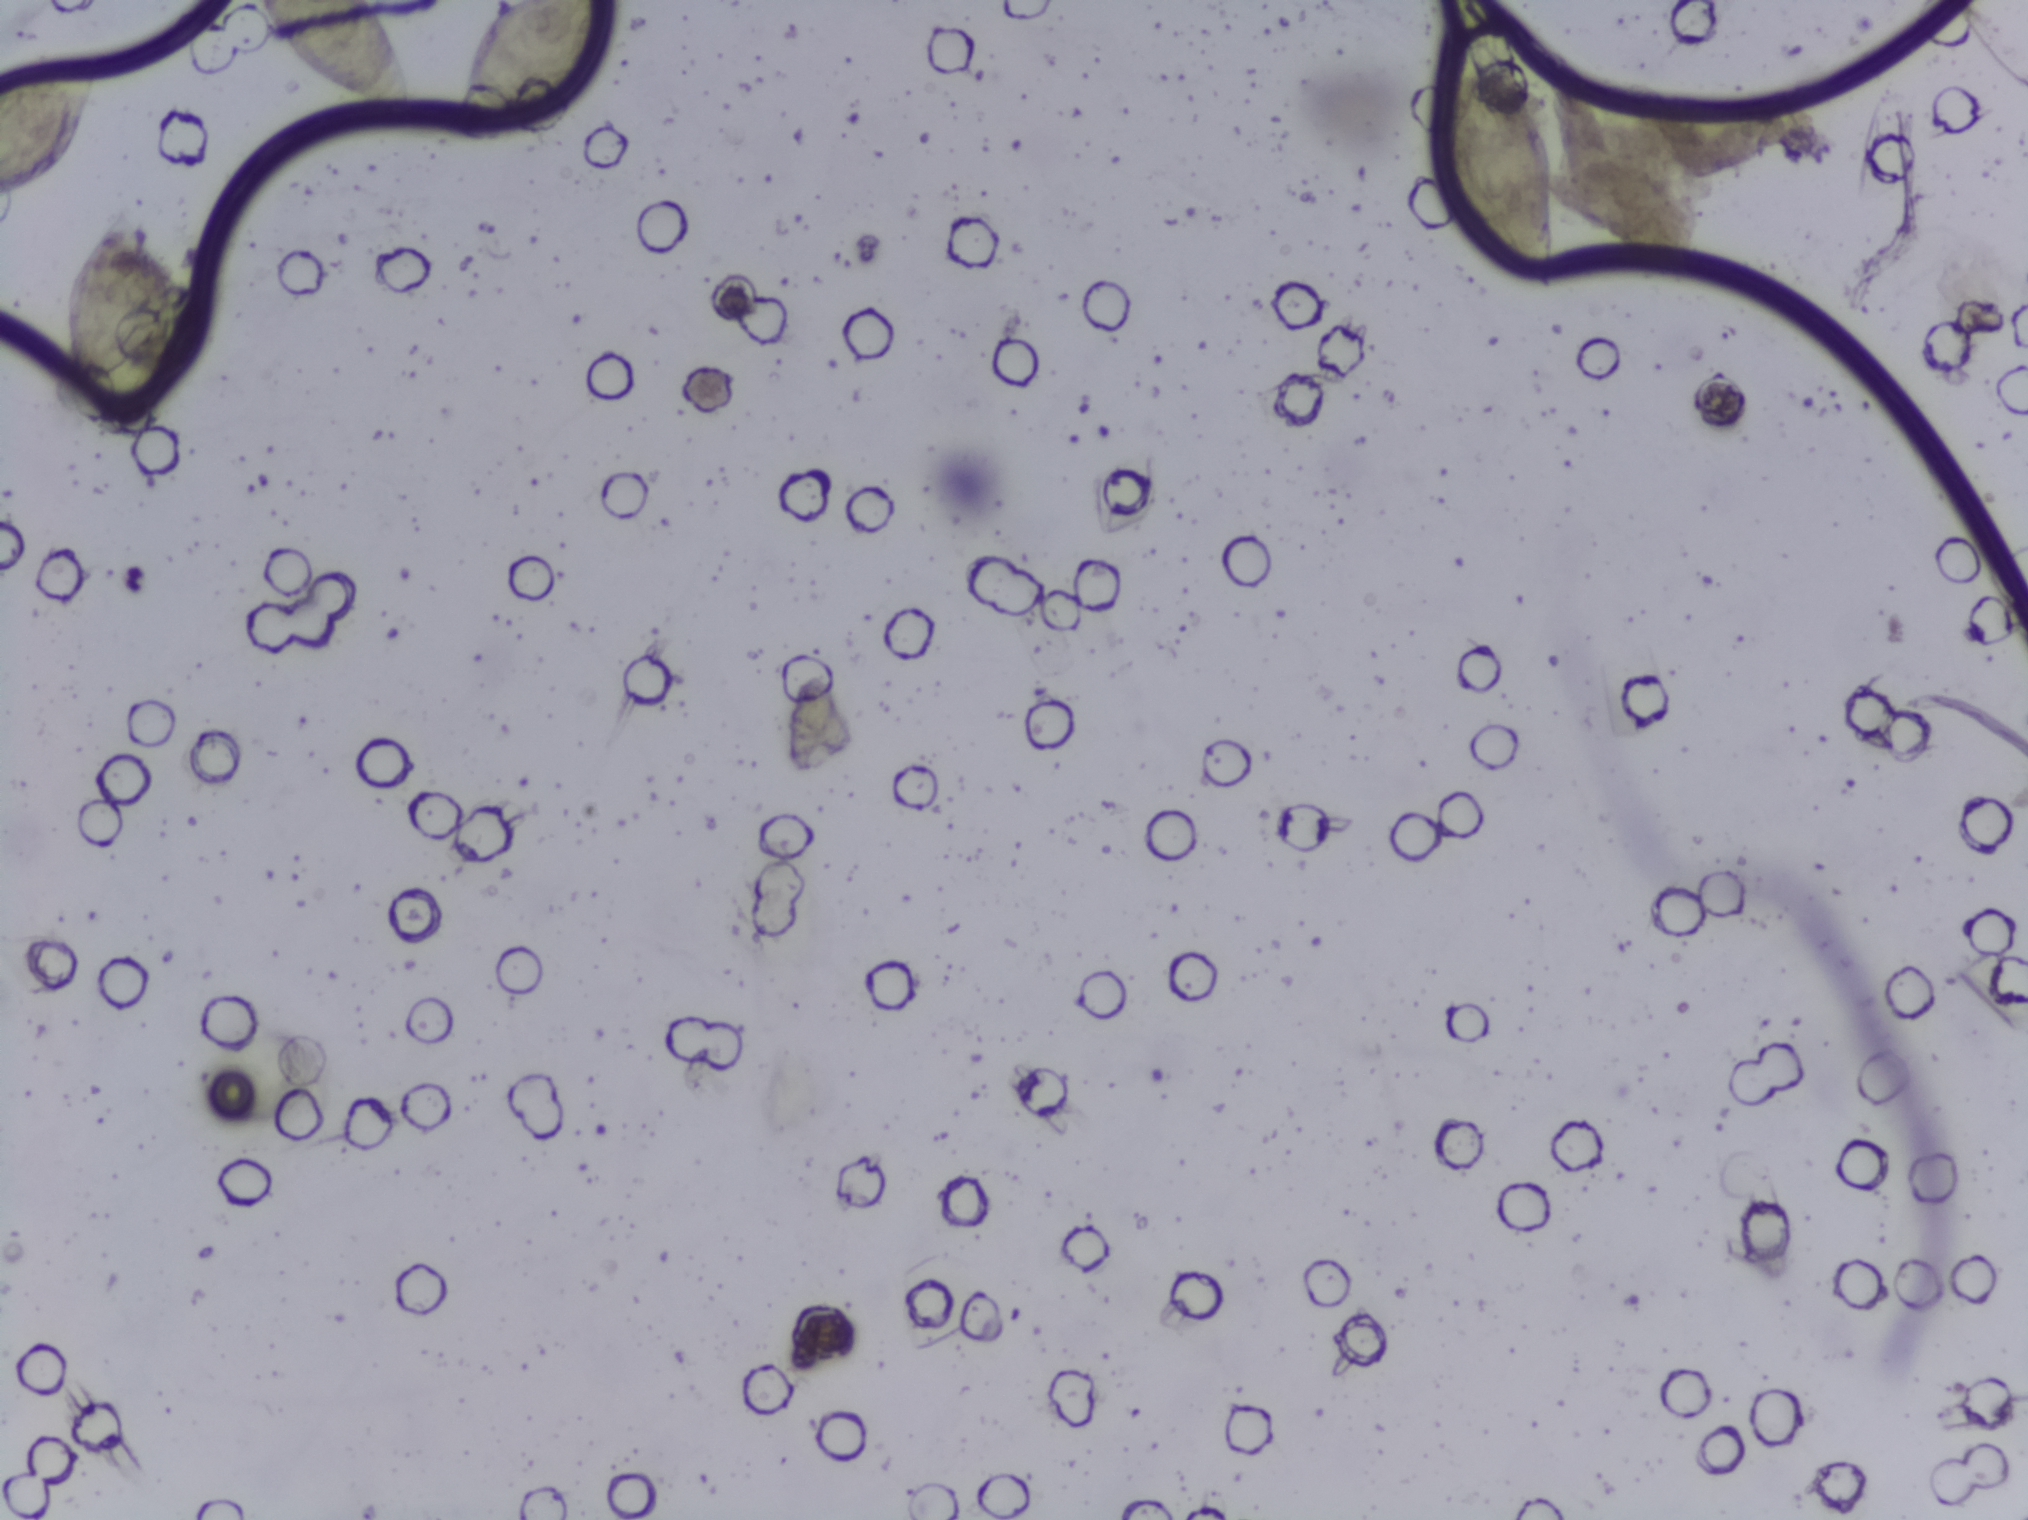
Photograph from an automated digital microscope: urine filter membrane, 4× objective. The image covers about 1.5 × 1.1 mm of the membrane.
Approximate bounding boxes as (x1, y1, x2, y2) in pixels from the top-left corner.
Schistosoma eggs, outlined areas: (0, 63, 101, 201) (reaching the left edge of the frame); (56, 190, 185, 449); (248, 0, 420, 124) (reaching the top edge of the frame); (445, 0, 621, 146) (reaching the top edge of the frame); (1439, 40, 1706, 290). About 3.6% of the image's pixels are marked (the marked pixels themselves, not the boxes around them). A single outlined area may contain several eggs. A marked egg may occasionally be S. mansoni rather than S. haematobium.